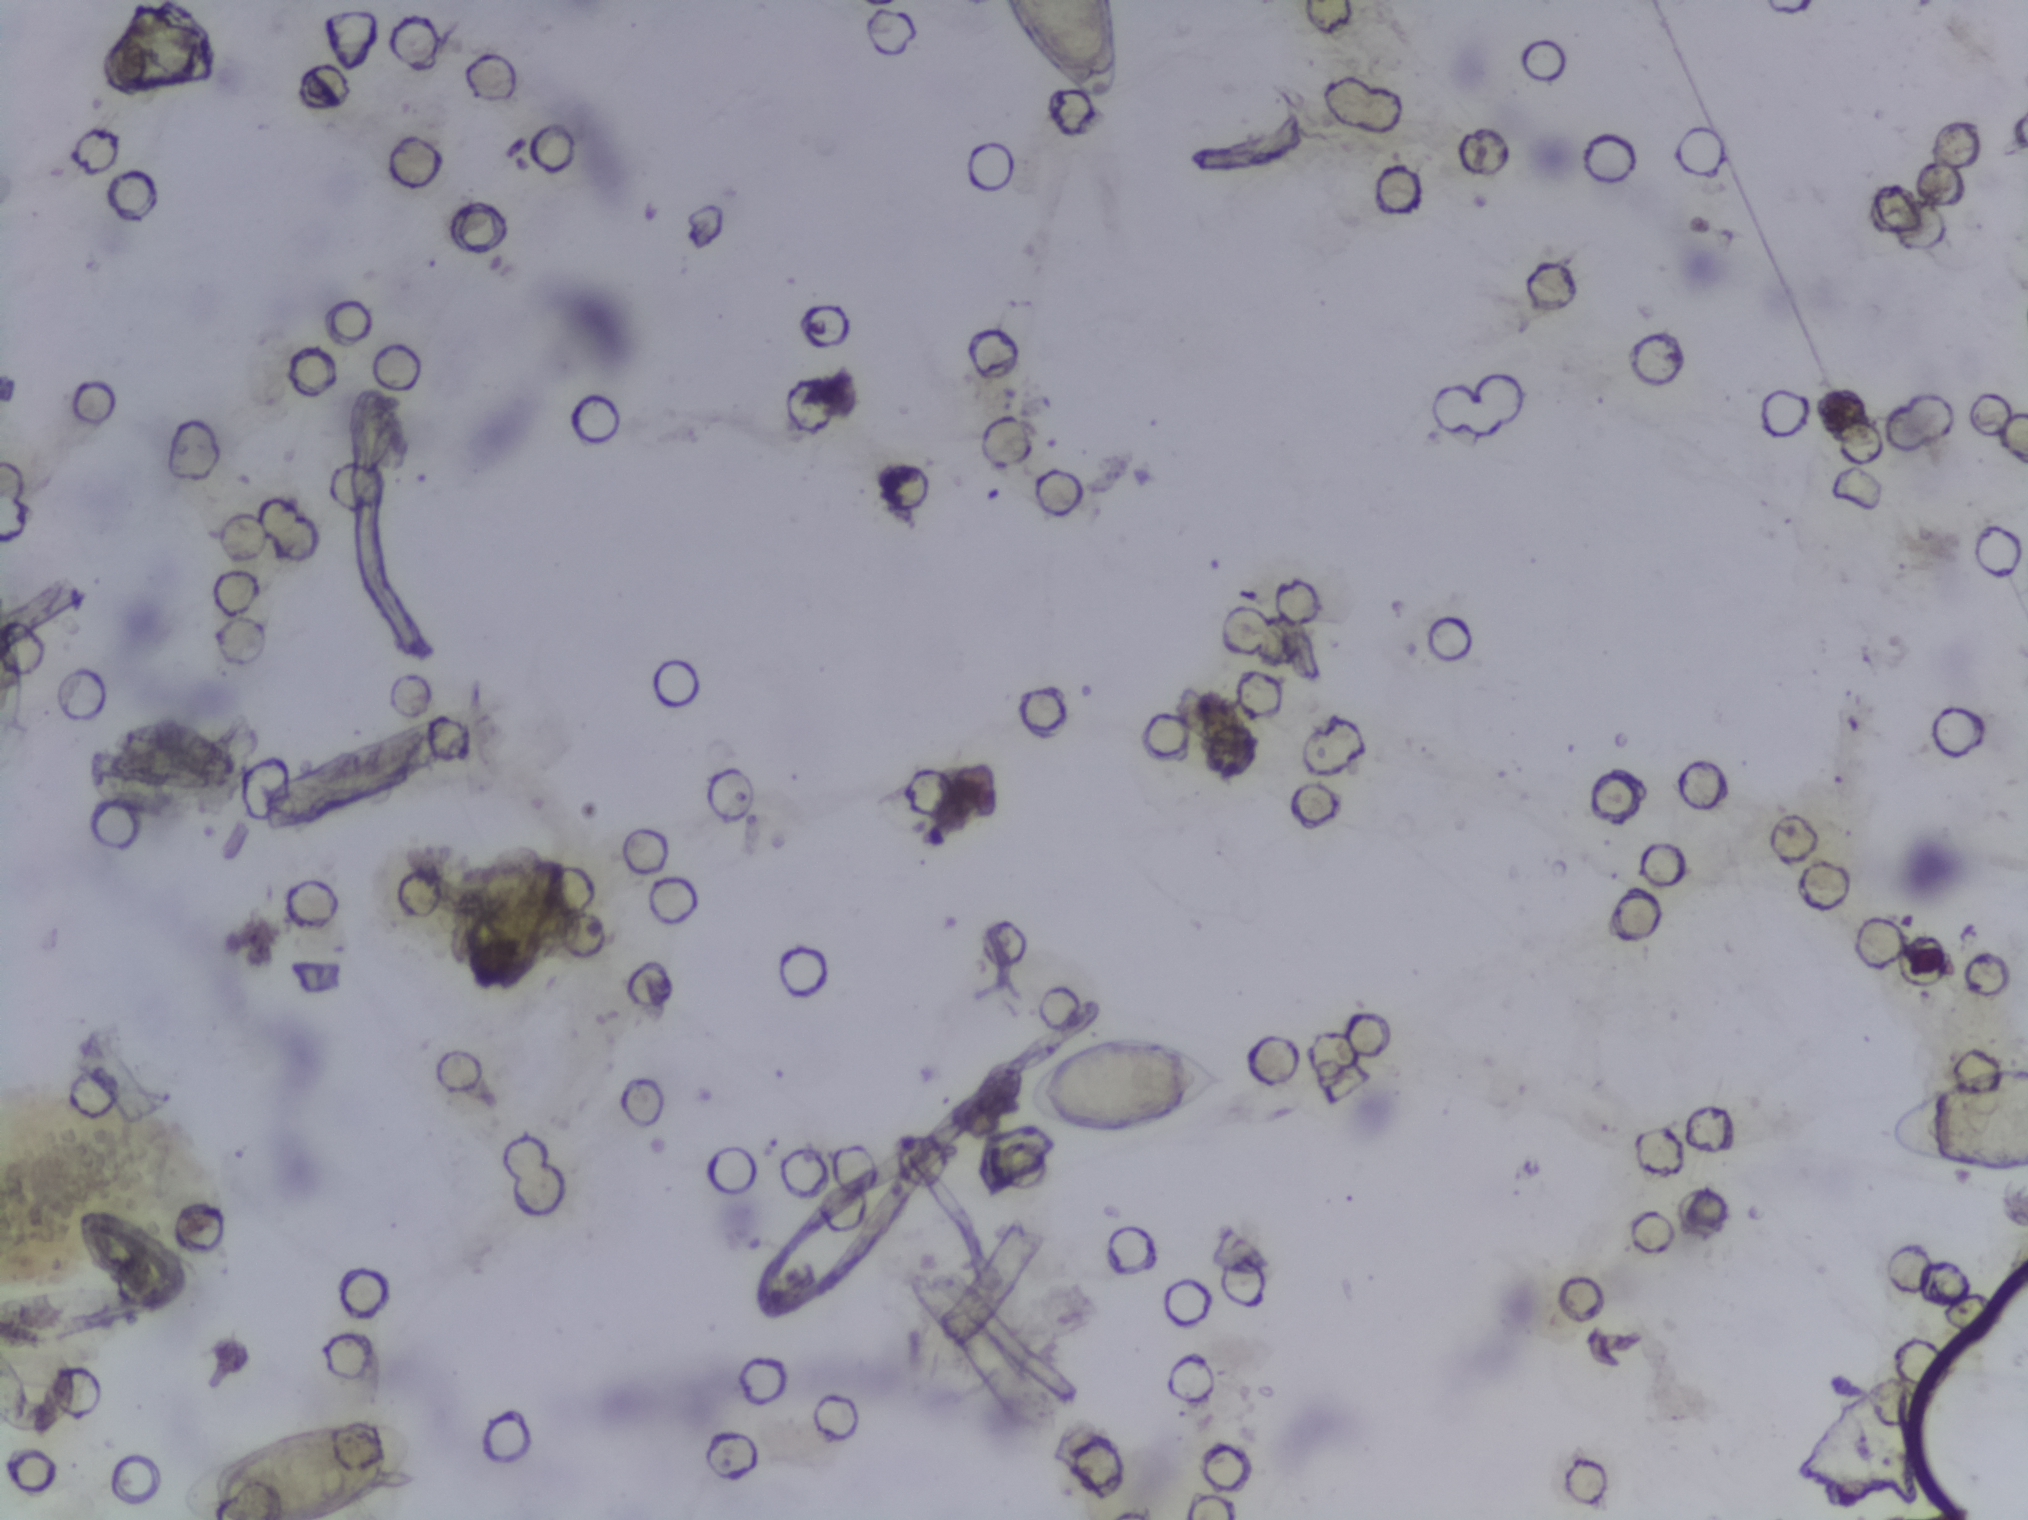
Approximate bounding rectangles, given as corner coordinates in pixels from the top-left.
Areas outlined as Schistosoma eggs: (x1=175, y1=1419, x2=416, y2=1519) (reaching the bottom edge of the frame); (x1=1007, y1=0, x2=1120, y2=105) (reaching the top edge of the frame); (x1=1017, y1=1034, x2=1232, y2=1134); (x1=1876, y1=1056, x2=2027, y2=1177) (reaching the right edge of the frame). The marked pixels themselves, not the boxes around them, cover about 1.8% of the image. Eggs that touch can end up inside the same outlined area.
Photomicrograph of a urine filtration membrane, 4× objective. The field of view is about 1.5 mm × 1.1 mm.